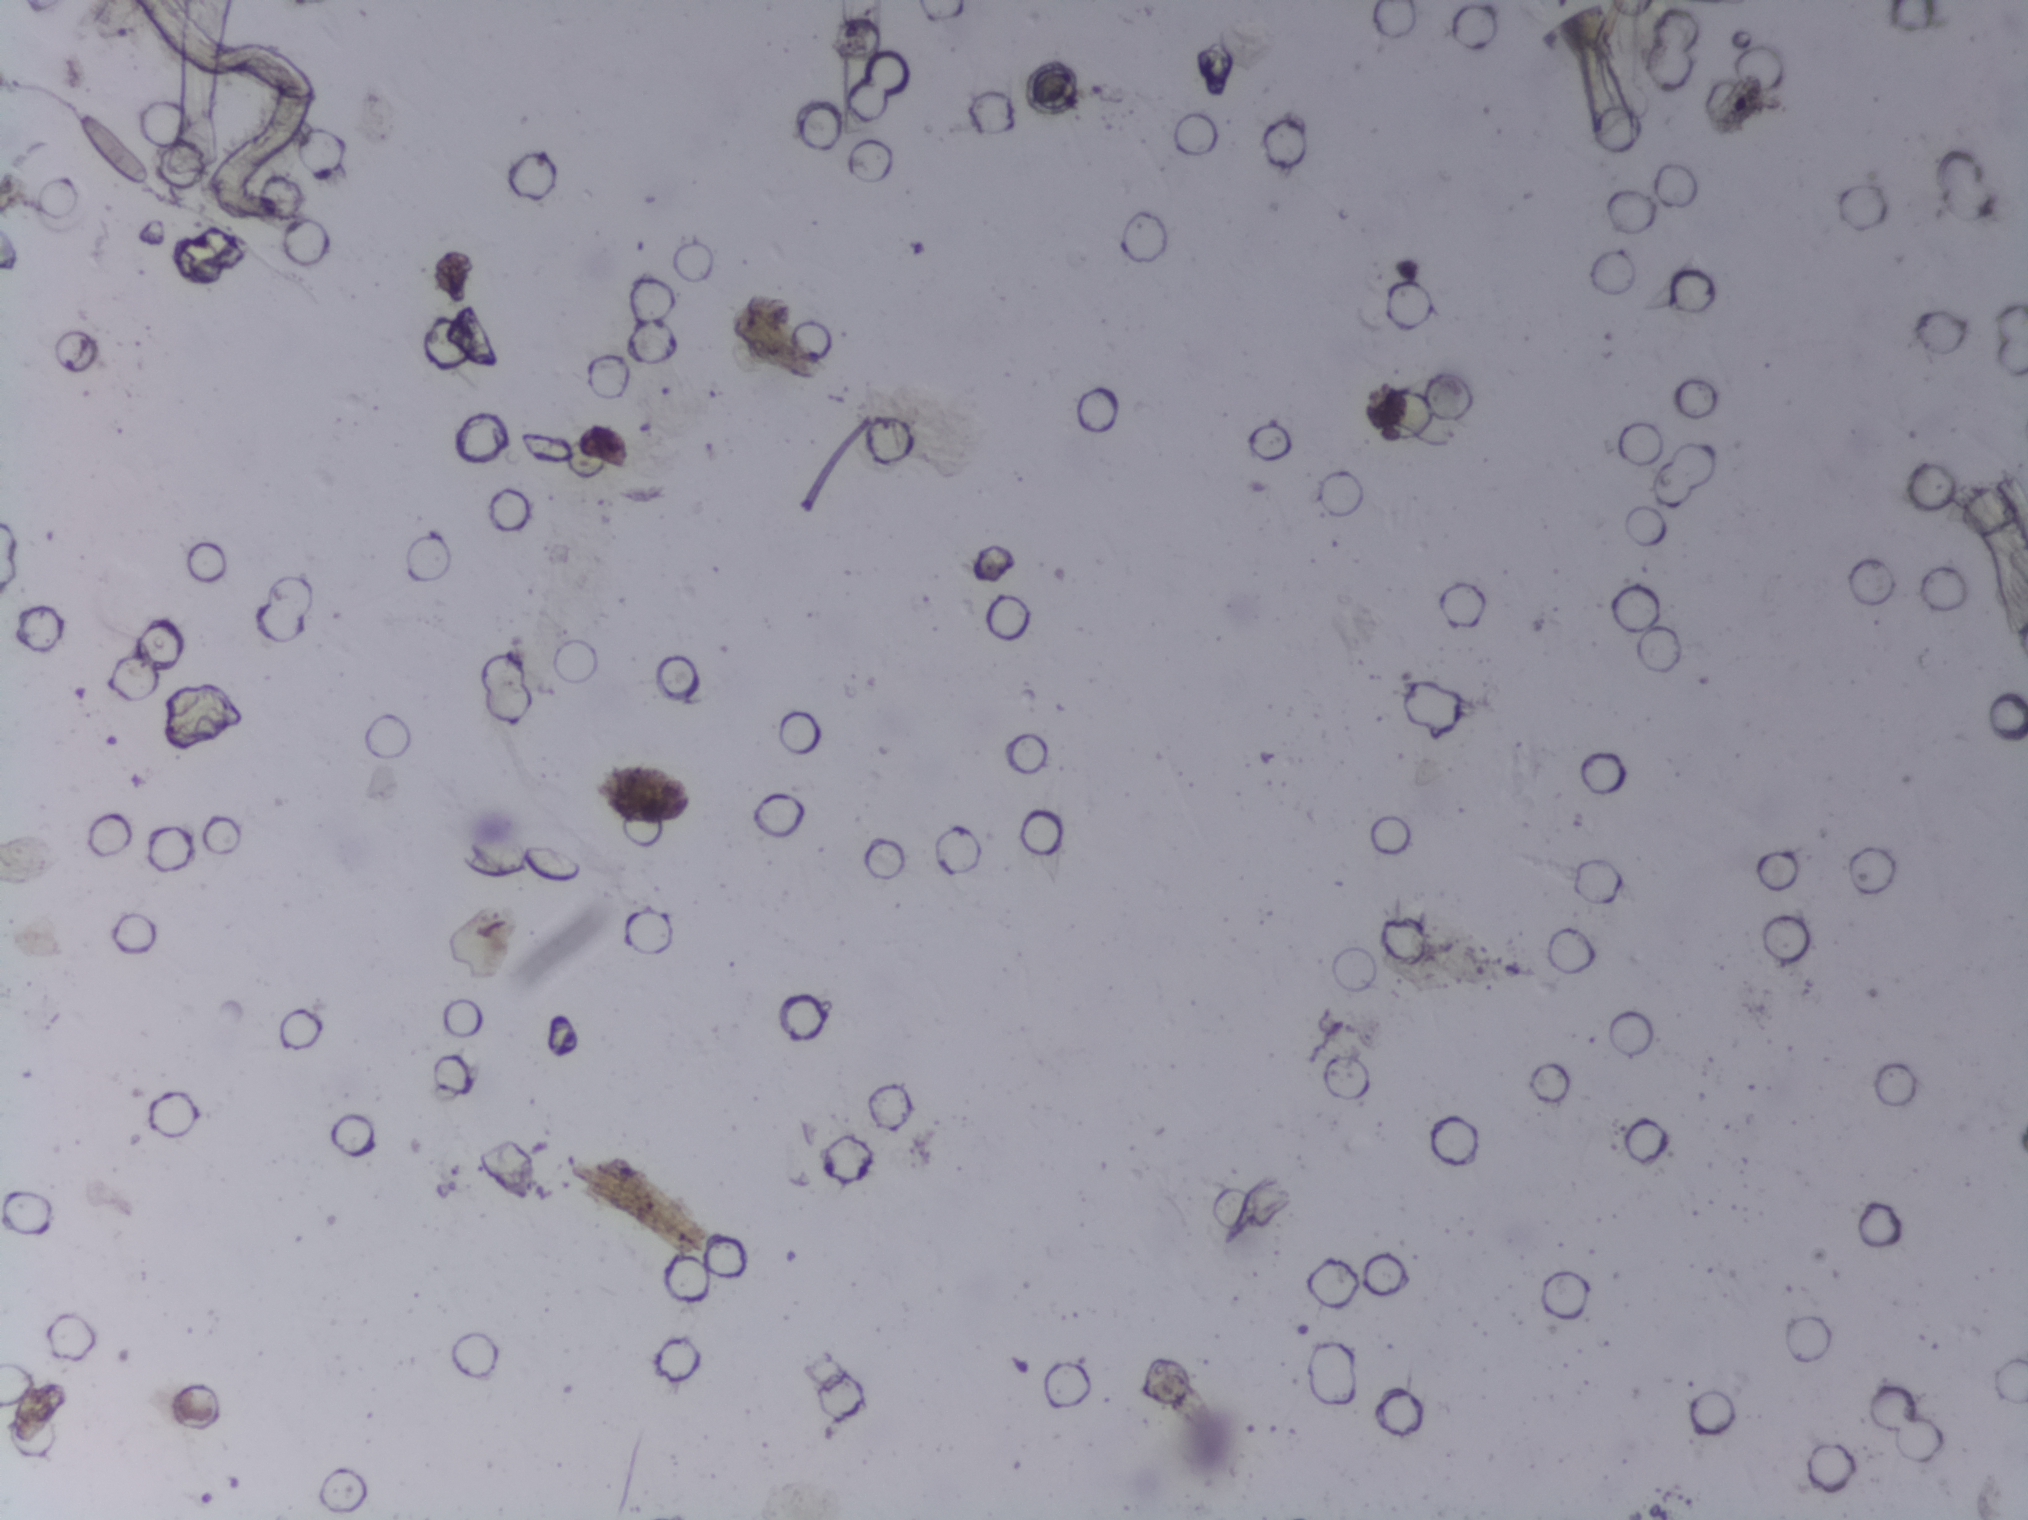
Photomicrograph of a urine filtration membrane, 4× objective.
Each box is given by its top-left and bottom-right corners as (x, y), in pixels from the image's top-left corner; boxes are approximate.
Schistosoma eggs: none outlined.